Photomicrograph of a urine filtration membrane, 4× objective. Field of view: about 1.5 mm wide and 1.1 mm high.
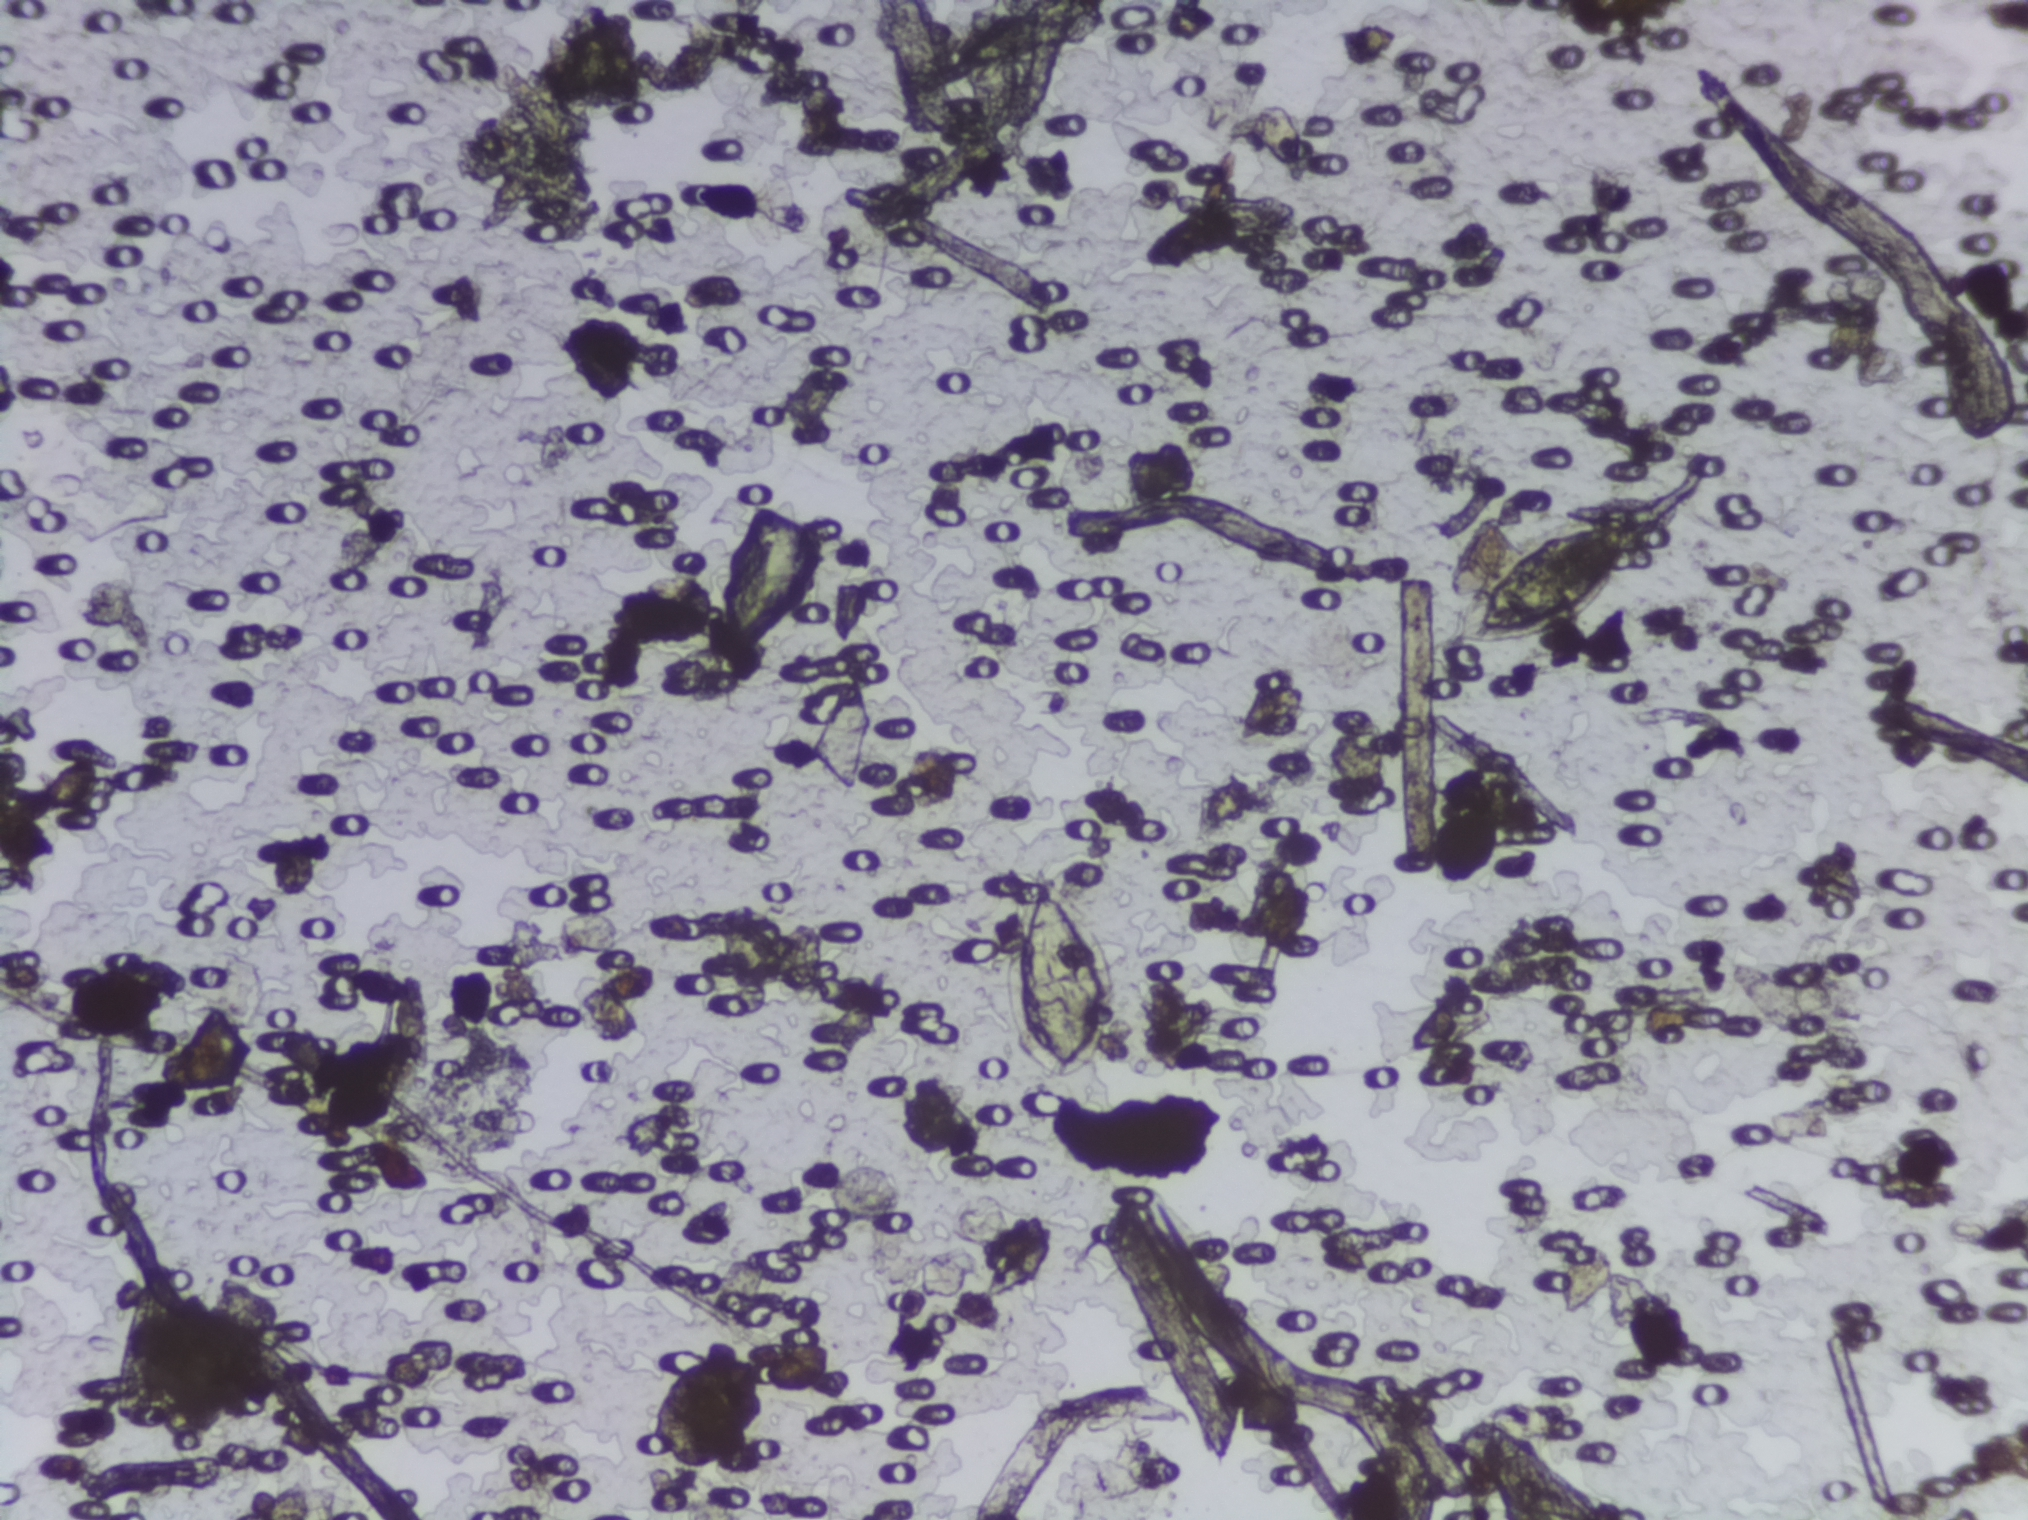
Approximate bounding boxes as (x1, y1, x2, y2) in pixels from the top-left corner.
Schistosoma eggs are outlined in two areas of this image, listed from left to right: (1002, 860, 1131, 1083) and (1454, 513, 1673, 651). A single outlined area may contain several eggs.